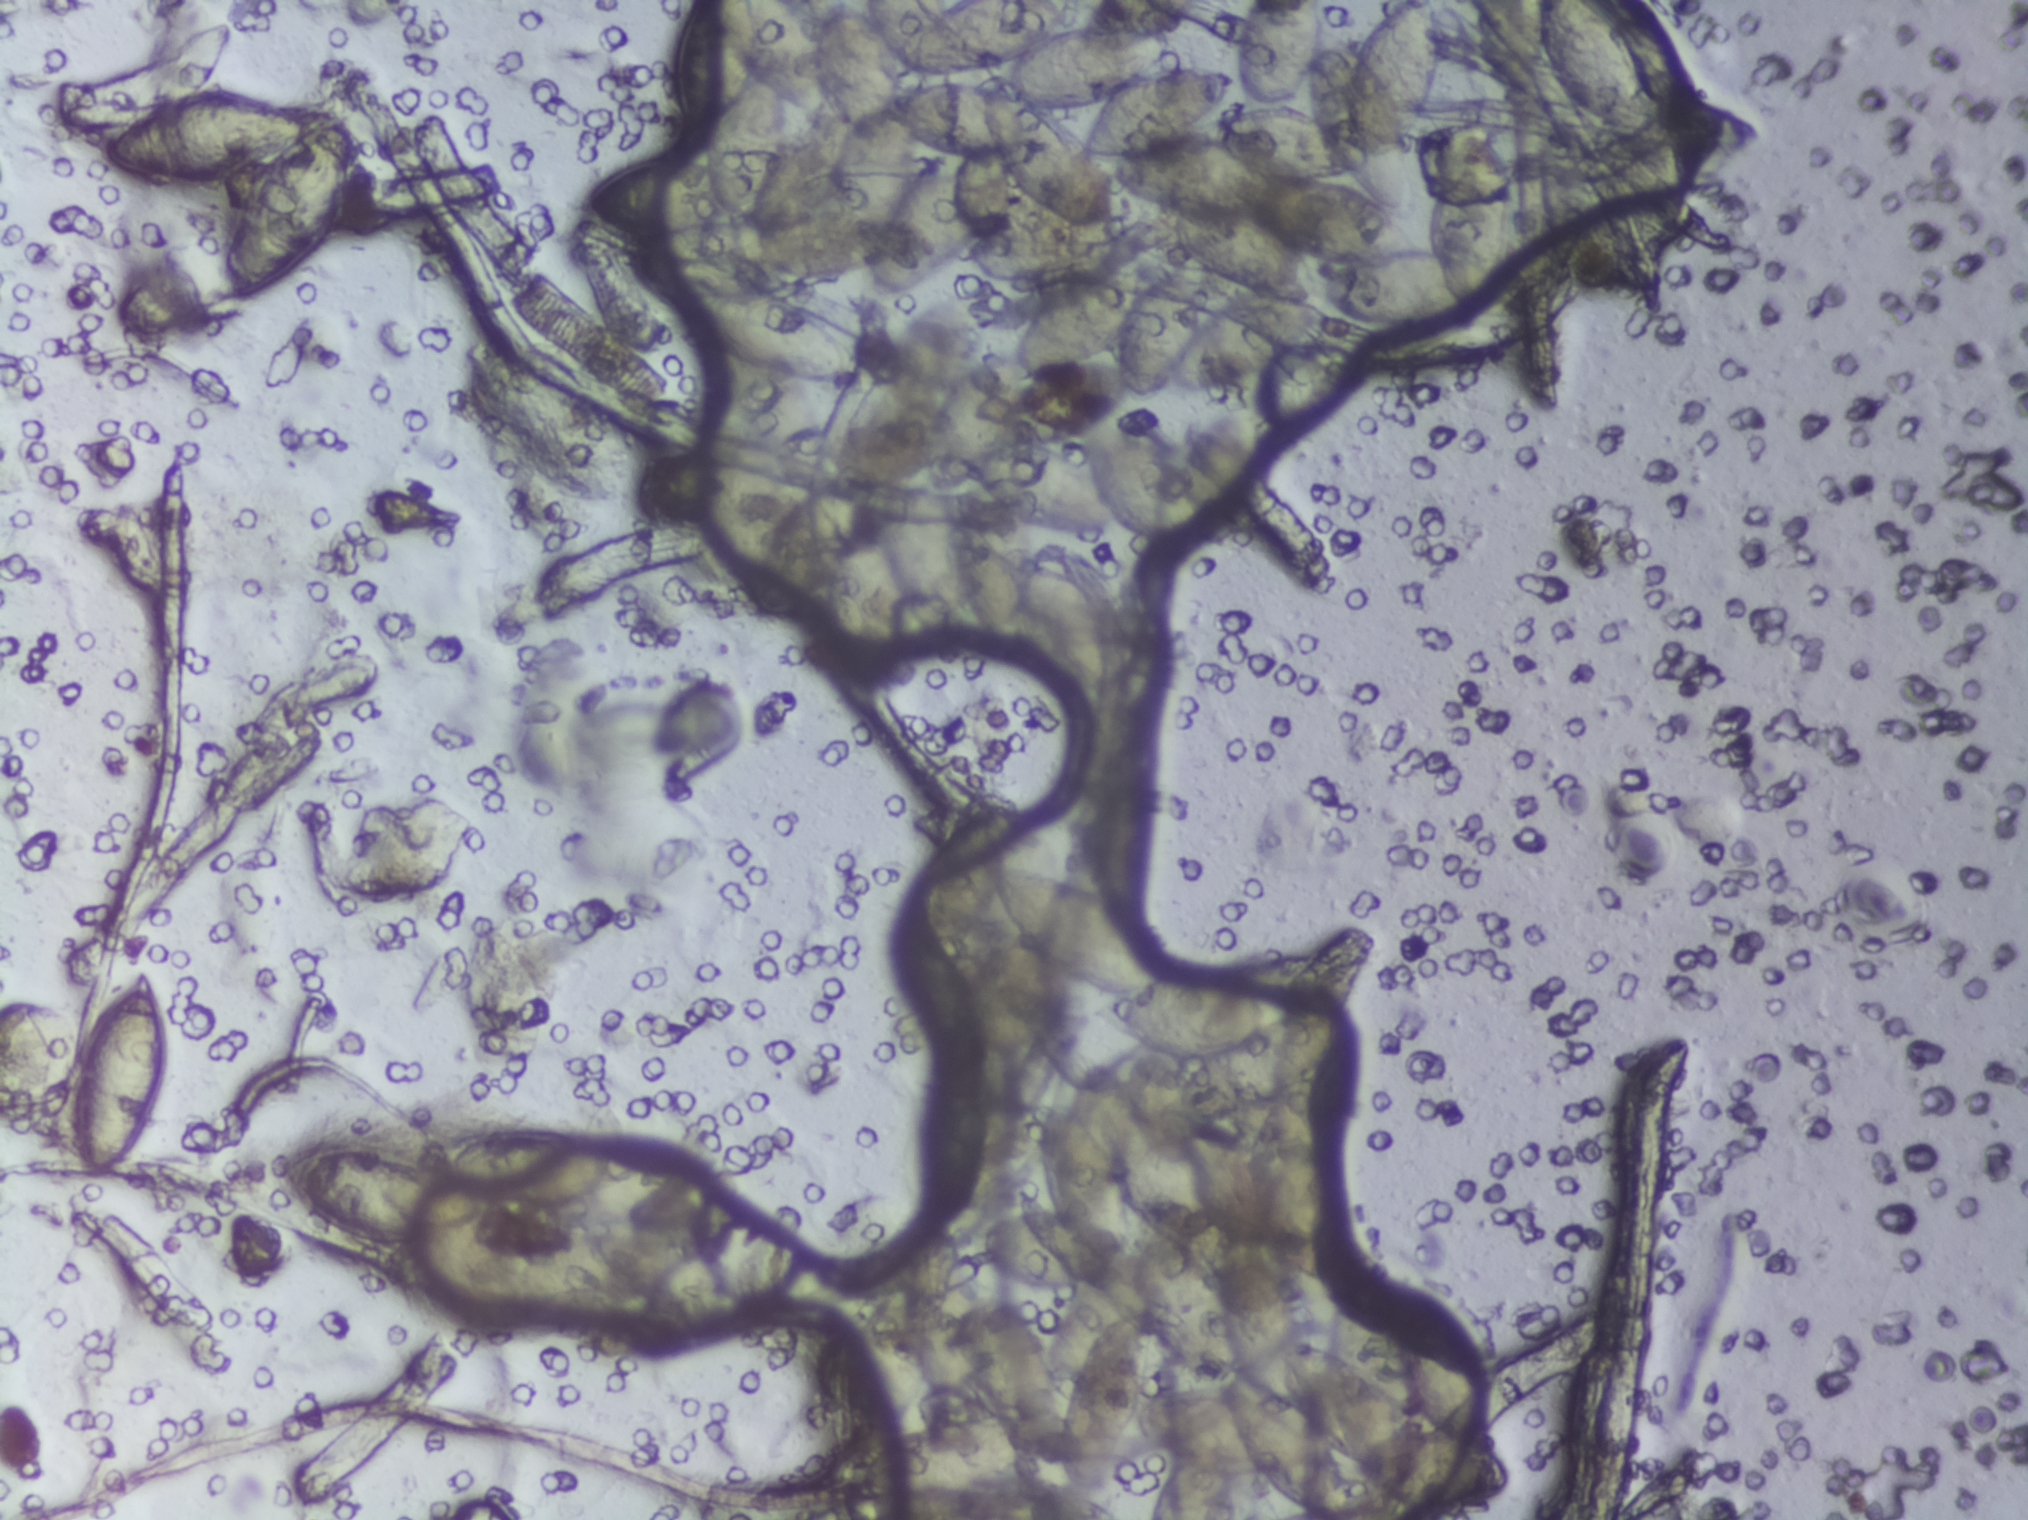
Urine filter membrane photographed through a 4× microscope objective. Field of view: about 1.5 mm wide and 1.1 mm high.
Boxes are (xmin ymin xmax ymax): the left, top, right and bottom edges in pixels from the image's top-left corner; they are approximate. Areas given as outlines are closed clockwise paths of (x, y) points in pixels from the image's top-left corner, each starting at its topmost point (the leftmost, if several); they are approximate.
The expert annotation outlines Schistosoma eggs in six areas, left to right: box (xmin=73 ymin=966 xmax=163 ymax=1176); box (xmin=99 ymin=89 xmax=351 ymax=303); outline (533, 1126), (576, 1129), (601, 1142), (662, 1140), (682, 1149), (711, 1176), (711, 1199), (659, 1220), (674, 1221), (694, 1237), (714, 1224), (764, 1212), (797, 1247), (795, 1283), (737, 1319), (668, 1343), (625, 1345), (602, 1338), (590, 1329), (589, 1309), (519, 1314), (511, 1333), (473, 1335), (433, 1297), (420, 1241), (331, 1232), (305, 1213), (281, 1177), (288, 1159), (314, 1145), (374, 1145), (399, 1154), (380, 1159), (426, 1167), (448, 1135) (a cluster of eggs); outline (693, 0), (798, 0), (806, 10), (809, 0), (942, 0), (943, 11), (969, 0), (1033, 0), (1073, 28), (1139, 25), (1167, 42), (1167, 71), (1227, 69), (1197, 119), (1167, 138), (1215, 142), (1220, 141), (1214, 119), (1252, 108), (1242, 82), (1242, 39), (1257, 0), (1317, 0), (1322, 26), (1353, 49), (1400, 0), (1427, 1), (1437, 20), (1437, 49), (1414, 119), (1395, 142), (1405, 185), (1396, 211), (1421, 242), (1427, 193), (1448, 136), (1473, 125), (1493, 129), (1517, 177), (1517, 222), (1498, 265), (1493, 299), (1482, 313), (1410, 331), (1371, 331), (1335, 313), (1312, 346), (1345, 342), (1358, 365), (1331, 399), (1294, 413), (1256, 415), (1273, 367), (1204, 391), (1187, 391), (1170, 378), (1154, 392), (1131, 391), (1113, 422), (1150, 433), (1190, 459), (1210, 486), (1218, 521), (1216, 532), (1190, 543), (1143, 541), (1118, 530), (1088, 539), (1032, 532), (1033, 561), (1089, 583), (1112, 610), (1125, 638), (1125, 657), (1111, 681), (1082, 681), (1027, 641), (1002, 643), (981, 621), (969, 637), (910, 634), (885, 679), (863, 684), (839, 660), (821, 616), (818, 626), (823, 586), (804, 620), (759, 613), (752, 595), (711, 554), (702, 519), (650, 517), (636, 503), (639, 481), (660, 463), (707, 452), (717, 438), (798, 458), (827, 481), (843, 475), (835, 429), (911, 314), (953, 304), (980, 339), (979, 374), (1012, 373), (1027, 368), (1016, 360), (1016, 339), (1055, 278), (994, 279), (970, 263), (969, 250), (899, 292), (883, 292), (869, 269), (803, 279), (785, 295), (806, 302), (858, 347), (864, 374), (849, 381), (777, 375), (717, 351), (681, 305), (679, 288), (633, 268), (624, 256), (627, 235), (614, 232), (587, 205), (587, 190), (615, 167), (655, 156), (698, 156), (697, 132), (680, 133), (669, 107), (671, 46) (a cluster of eggs; reaching the top edge of the frame); outline (995, 805), (1012, 813), (1010, 864), (1119, 901), (1164, 944), (1166, 978), (1229, 975), (1287, 983), (1309, 991), (1311, 1001), (1336, 1016), (1340, 1042), (1313, 1073), (1325, 1087), (1330, 1276), (1347, 1297), (1374, 1303), (1395, 1325), (1401, 1294), (1420, 1287), (1473, 1332), (1485, 1367), (1488, 1437), (1482, 1442), (1499, 1454), (1510, 1477), (1502, 1497), (1472, 1505), (1406, 1504), (1357, 1477), (1342, 1452), (1328, 1445), (1344, 1476), (1345, 1509), (1323, 1510), (1317, 1519), (1153, 1519), (1154, 1498), (1180, 1452), (1175, 1444), (1148, 1457), (1102, 1463), (1093, 1480), (1123, 1499), (1116, 1498), (1111, 1512), (1099, 1518), (1047, 1512), (894, 1519), (904, 1486), (868, 1483), (859, 1474), (865, 1453), (905, 1429), (993, 1410), (972, 1375), (958, 1393), (939, 1396), (922, 1373), (895, 1429), (864, 1418), (847, 1375), (847, 1334), (895, 1264), (930, 1240), (940, 1240), (947, 1256), (965, 1247), (985, 1248), (981, 1229), (989, 1220), (1051, 1210), (1041, 1197), (1035, 1115), (1053, 1098), (1063, 1098), (1073, 1110), (1091, 1065), (1107, 1064), (1135, 1082), (1150, 1073), (1173, 1086), (1194, 1057), (1113, 1032), (1083, 1009), (1095, 994), (1042, 964), (1037, 1031), (1016, 1071), (1019, 1118), (1007, 1147), (999, 1155), (976, 1157), (956, 1141), (940, 1082), (942, 1050), (950, 1038), (916, 988), (900, 917), (945, 826) (a cluster of eggs; reaching the bottom edge of the frame); box (xmin=1535 ymin=0 xmax=1675 ymax=136) (reaching the top edge of the frame). An outlined area can hold more than one egg.